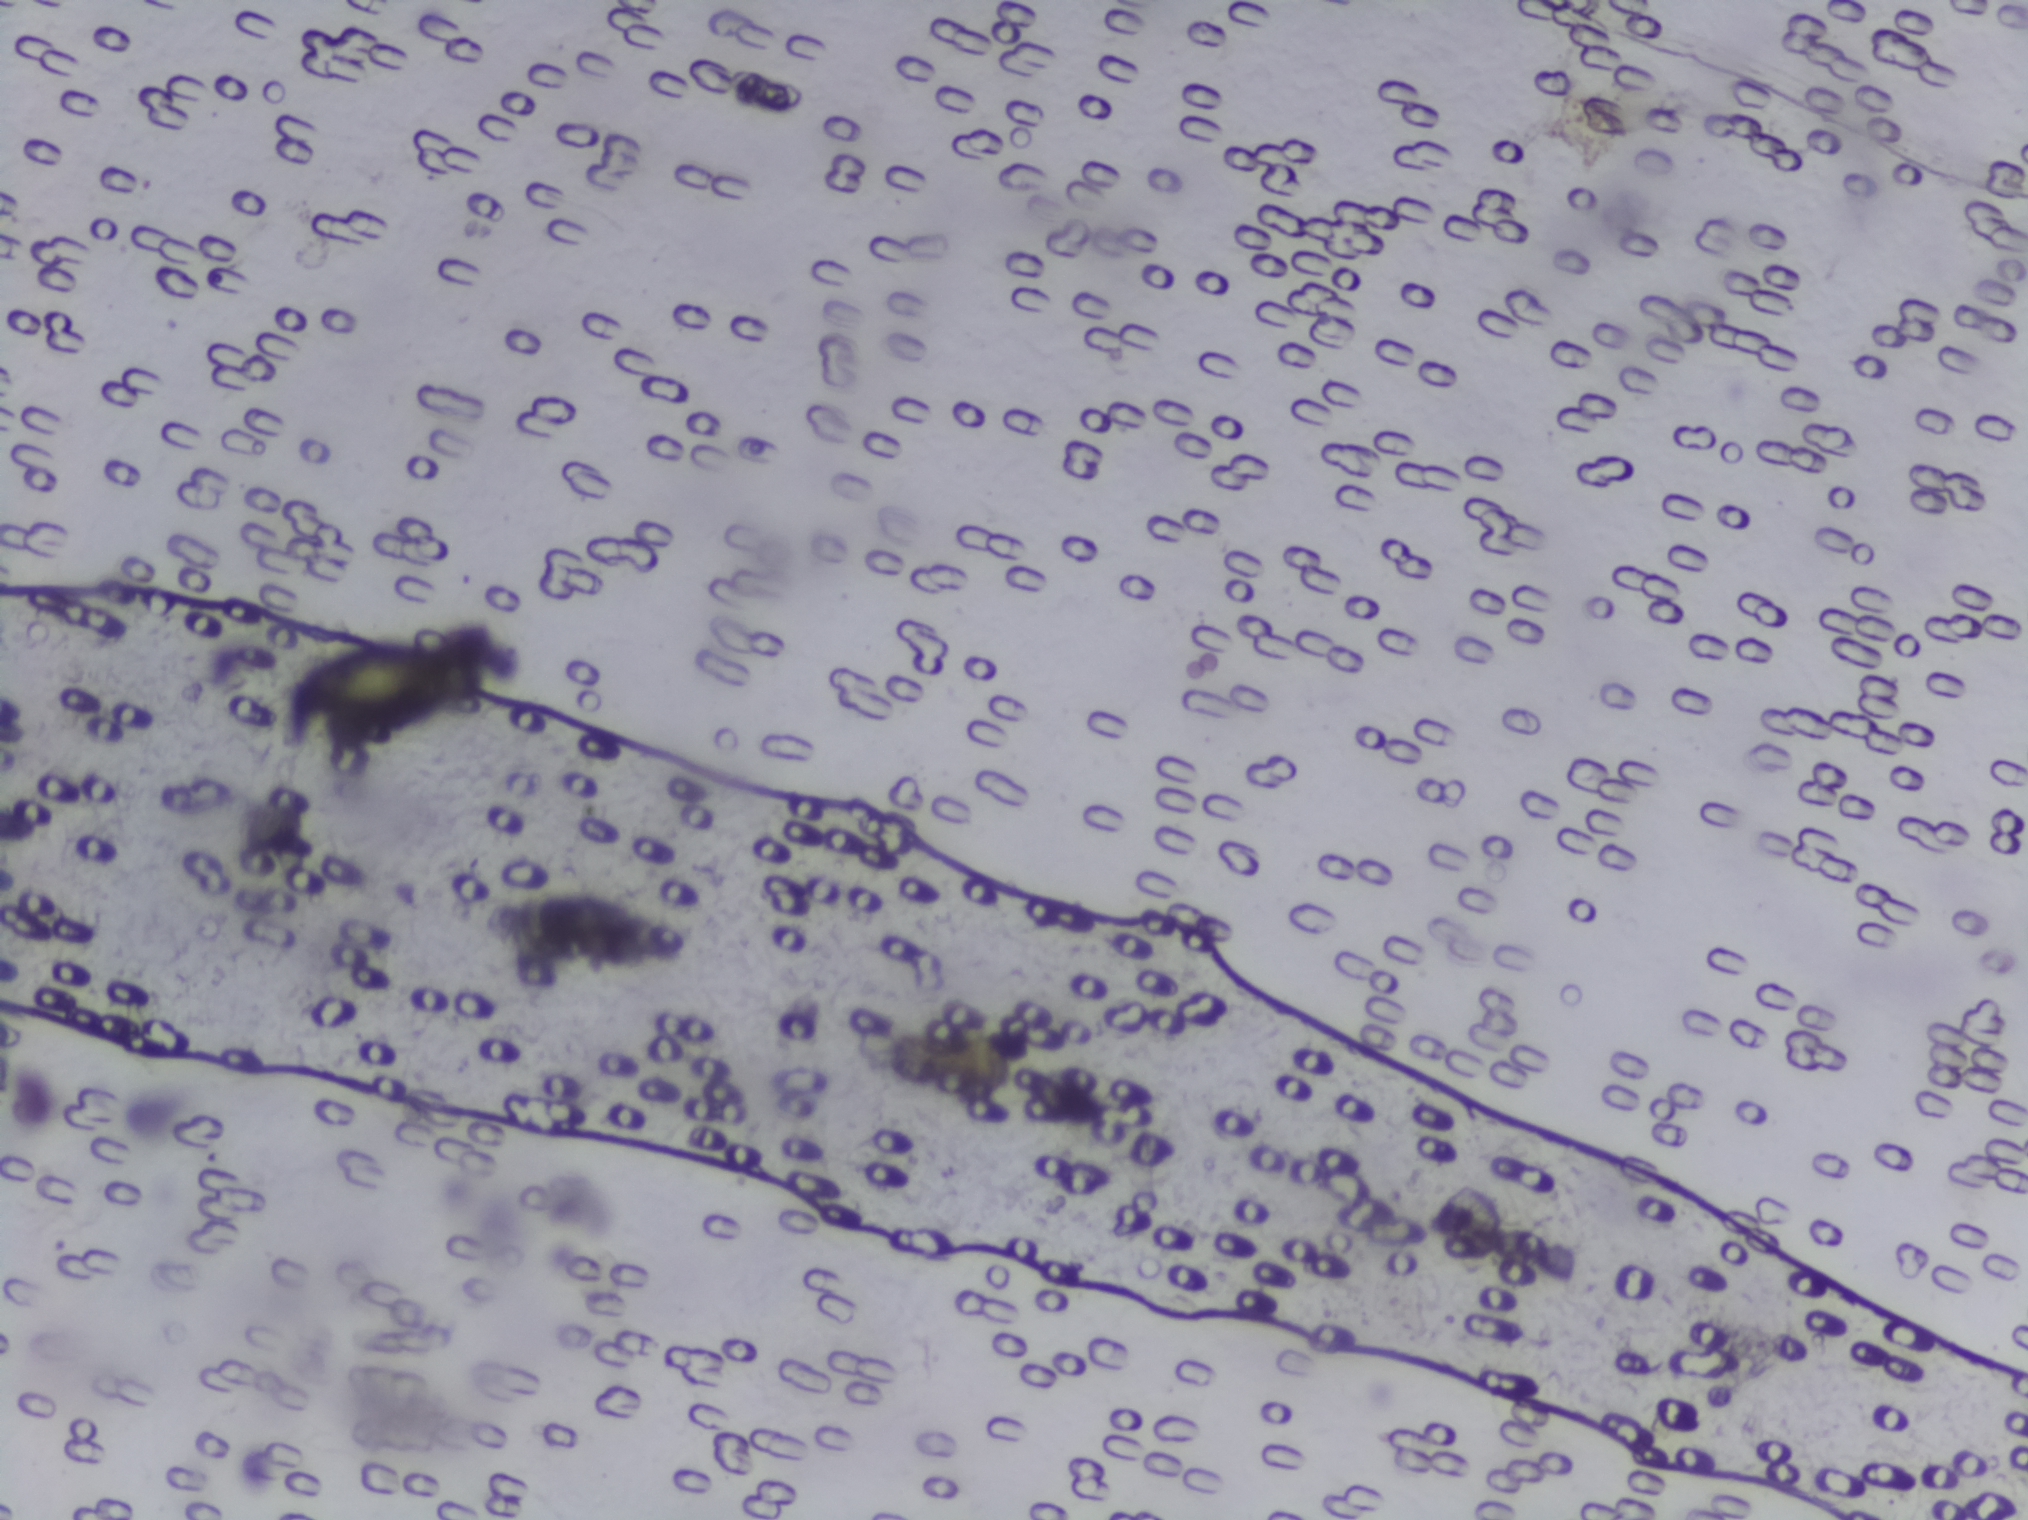
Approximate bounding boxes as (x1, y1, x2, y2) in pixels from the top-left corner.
Schistosoma eggs are outlined in one area of this image: (283, 641, 485, 720). Marked pixels, not the box around them: about 0.4% of the image. Eggs that touch can end up inside the same outlined area.
Microscope photograph (4× objective) of a membrane that a urine sample was filtered through.